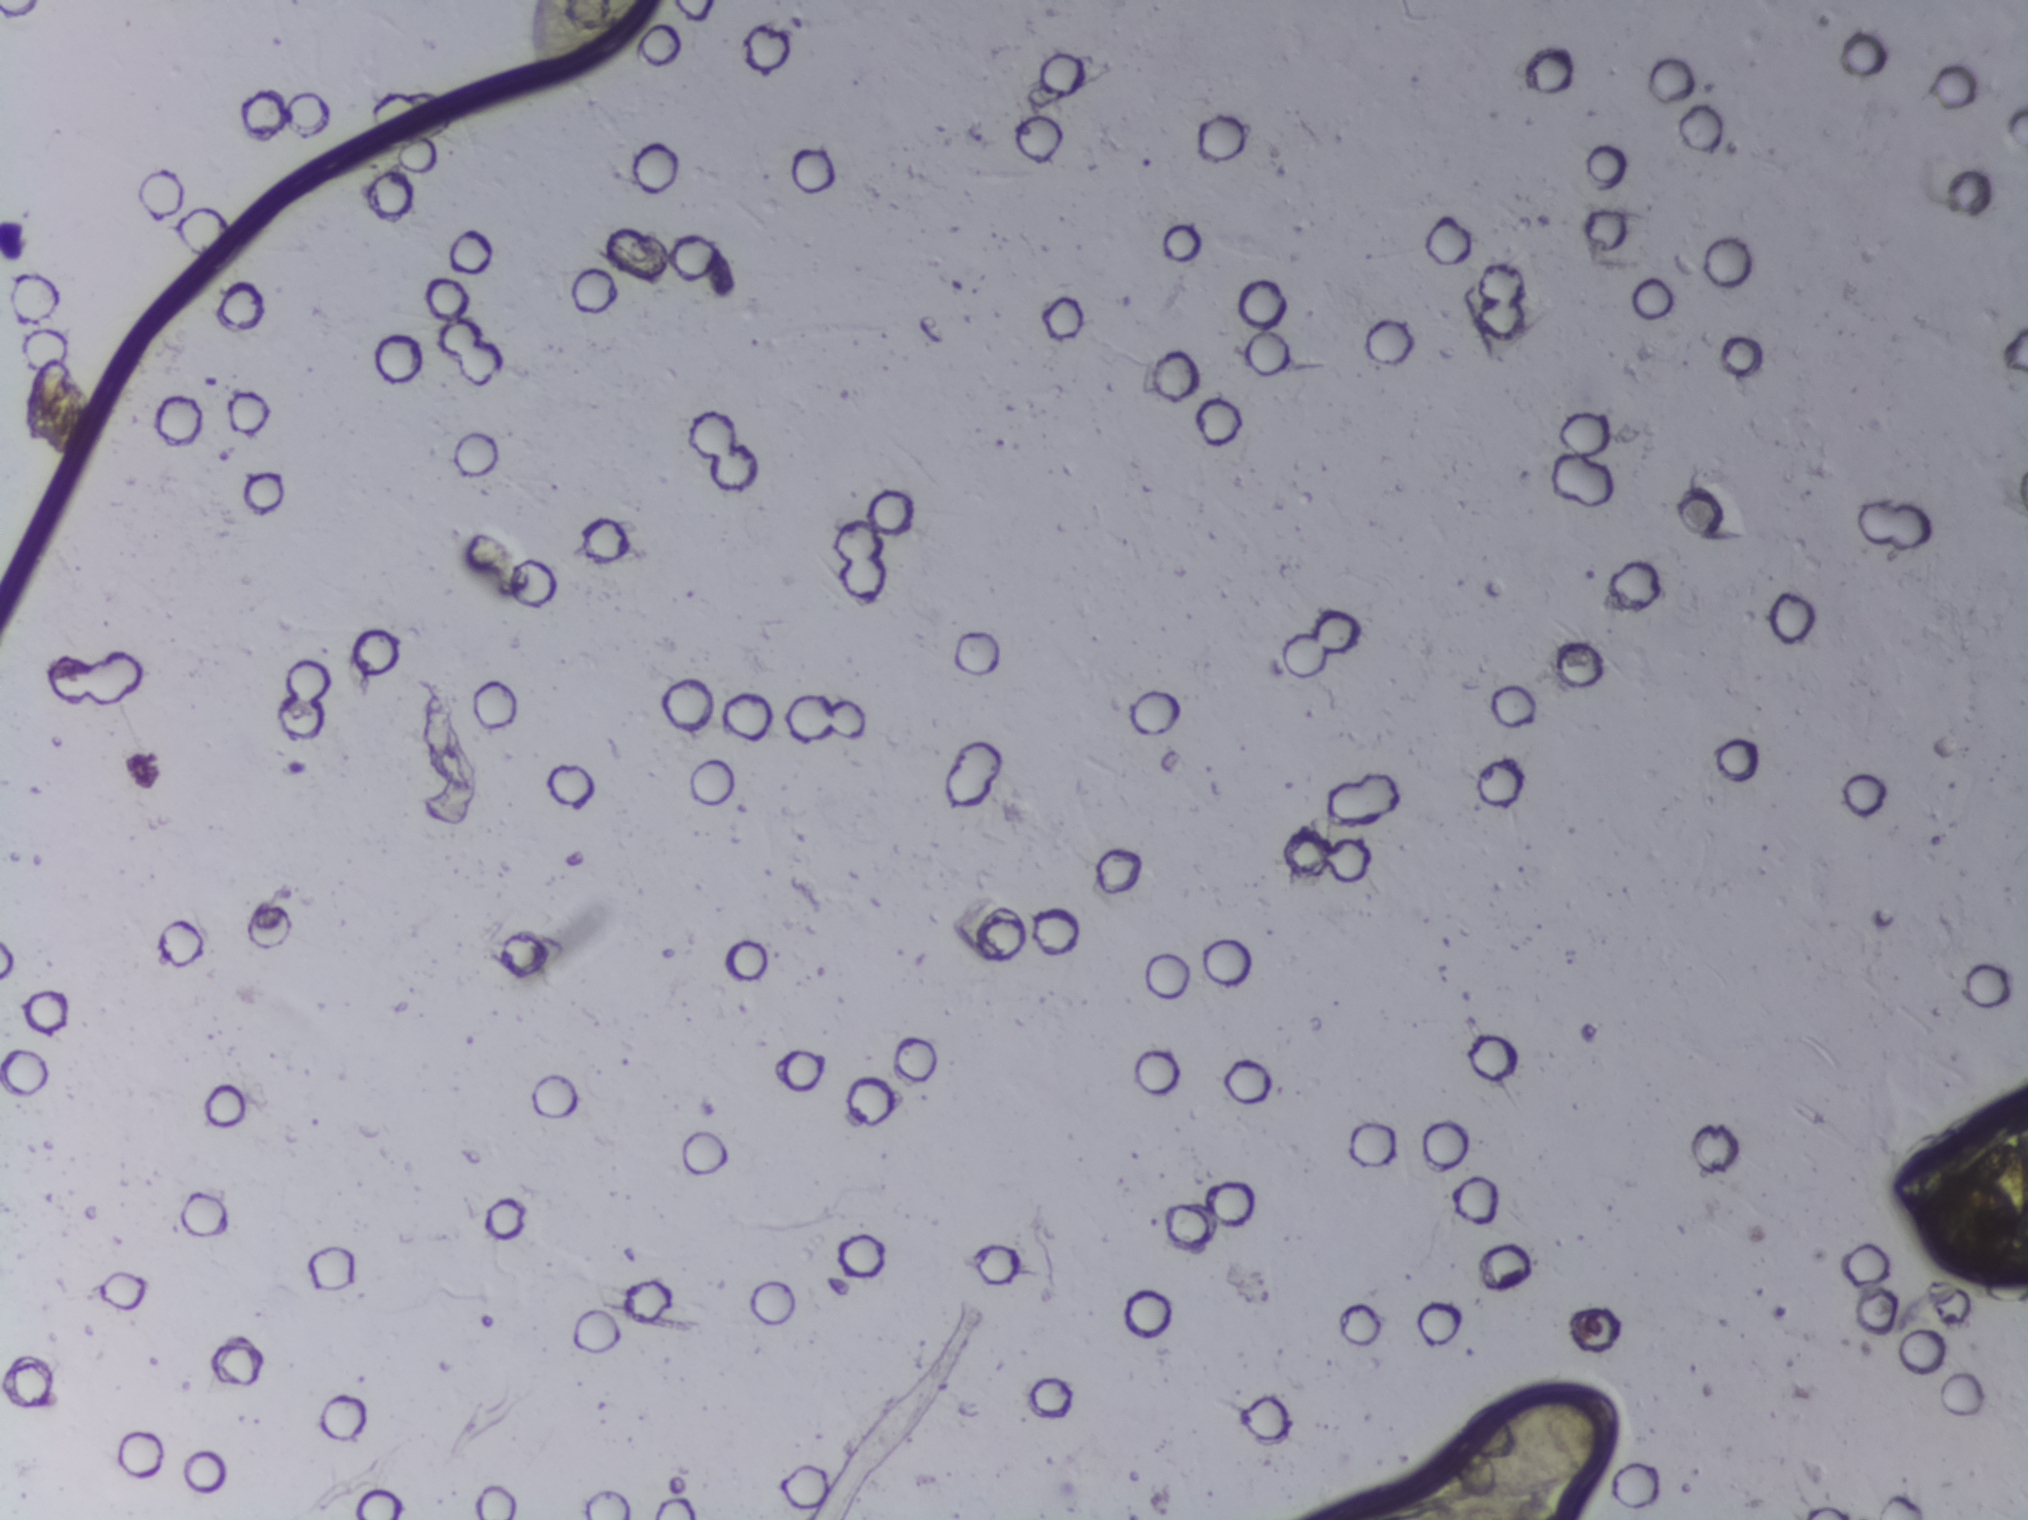
Urine filtration membrane under a 4× objective, photographed by an automated digital microscope.
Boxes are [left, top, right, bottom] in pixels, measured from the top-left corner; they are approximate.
Two areas of this image are outlined as Schistosoma eggs, from left to right: [525, 0, 662, 70] (reaching the top edge of the frame) and [1395, 1382, 1626, 1519] (reaching the bottom edge of the frame). An outlined area can hold more than one egg.